Urine filtration membrane under a 4× objective, photographed by an automated digital microscope.
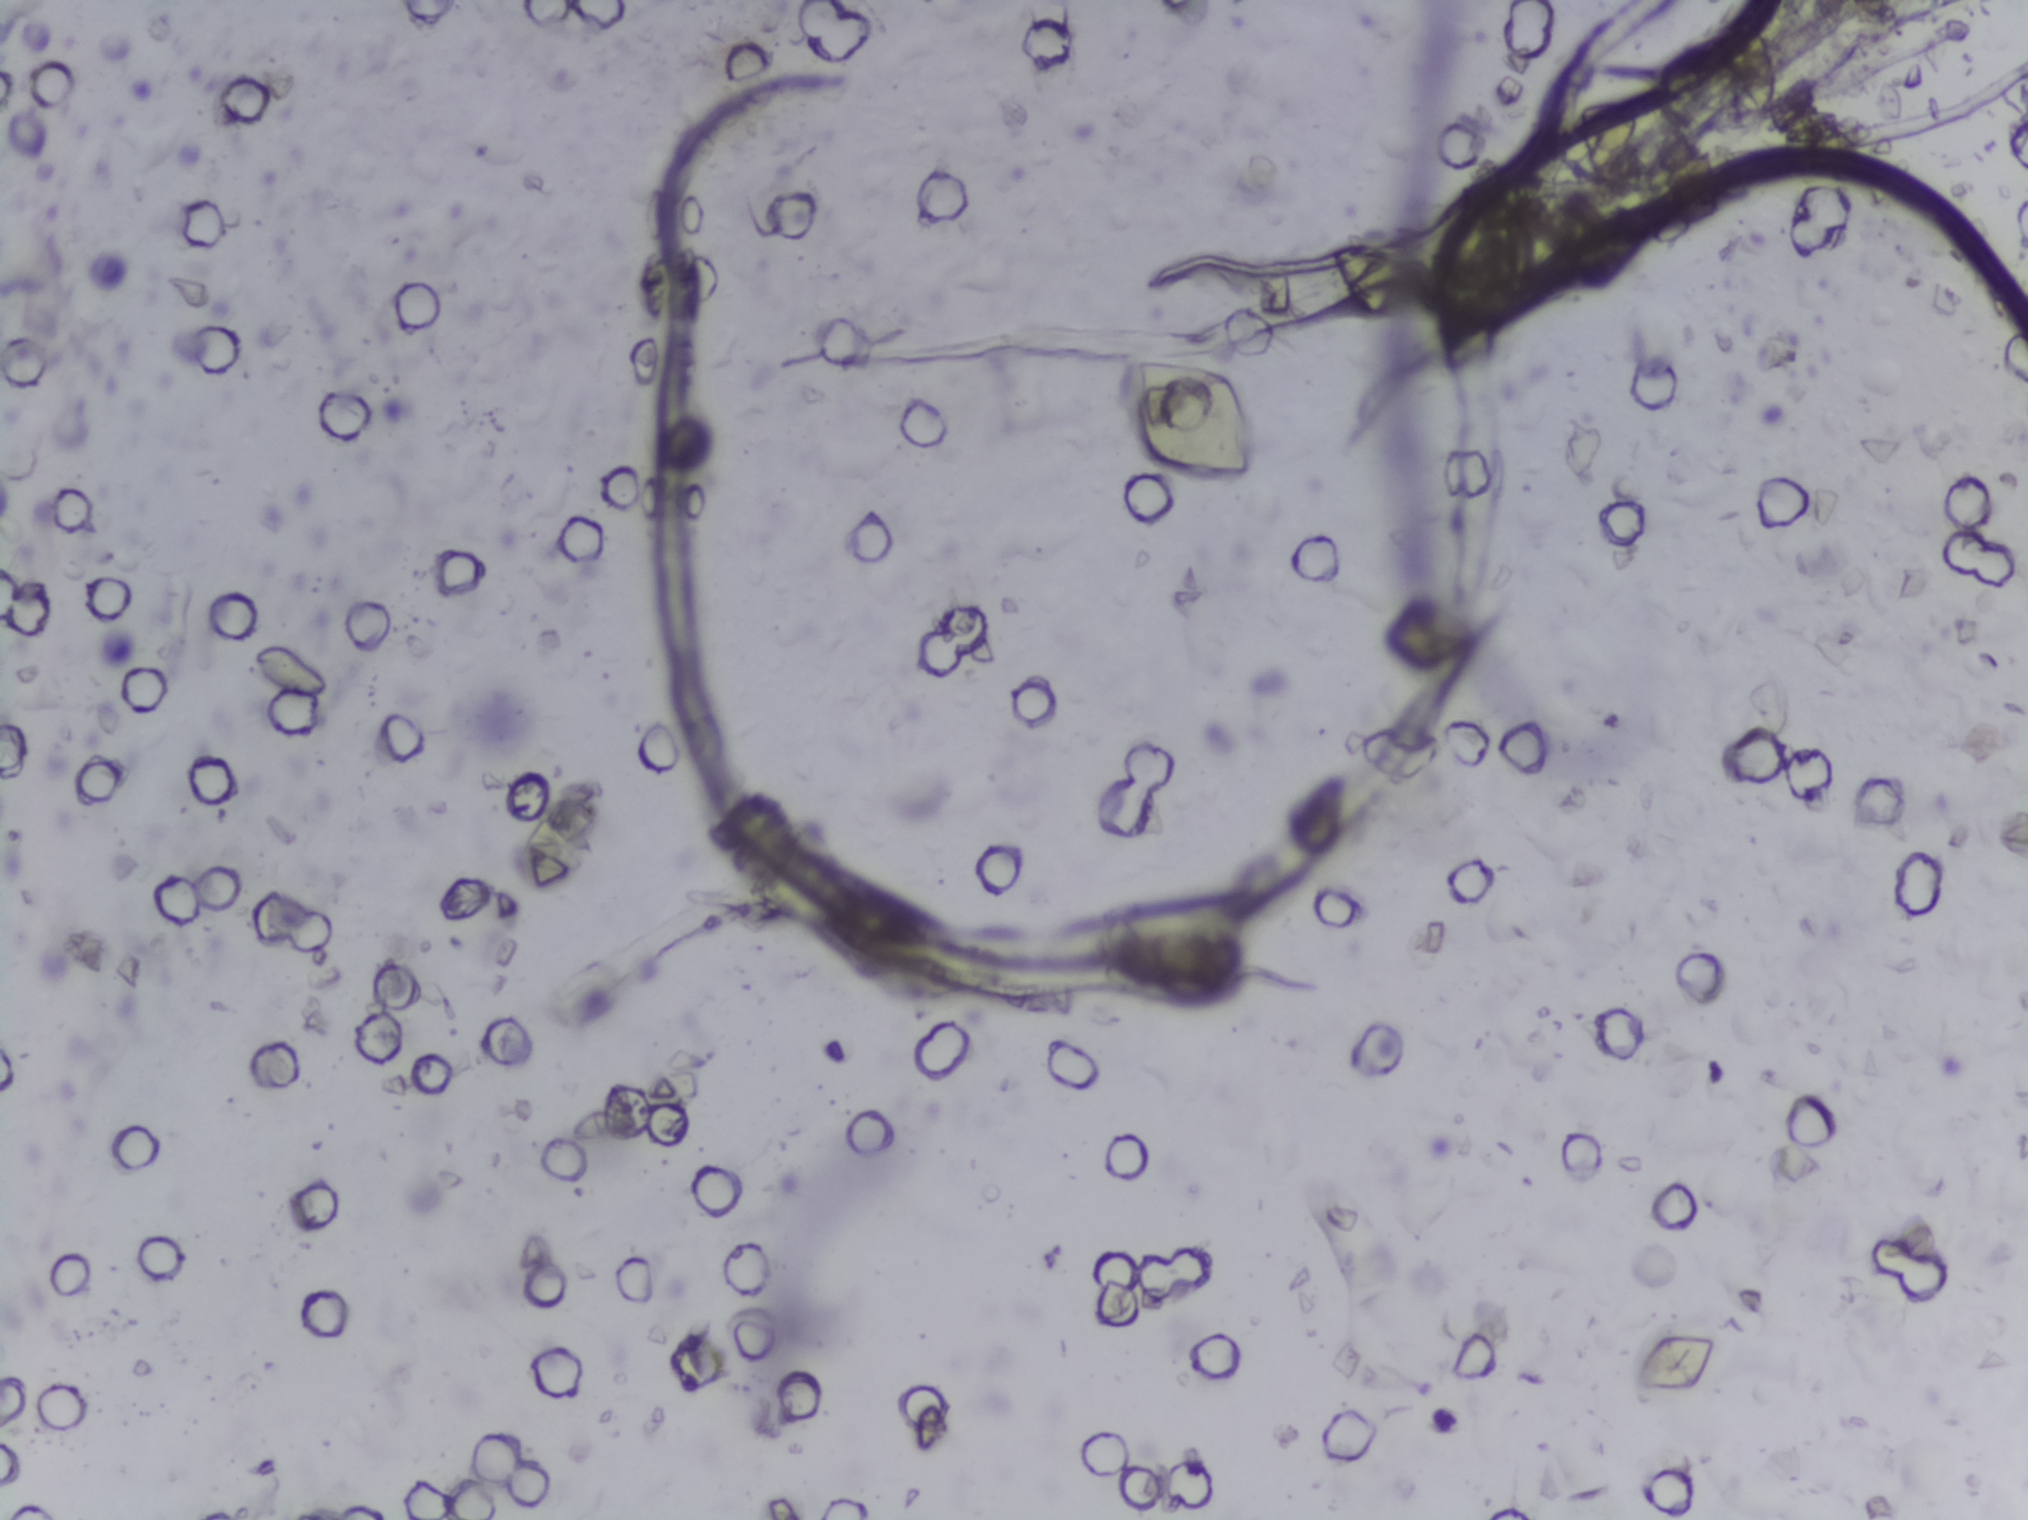
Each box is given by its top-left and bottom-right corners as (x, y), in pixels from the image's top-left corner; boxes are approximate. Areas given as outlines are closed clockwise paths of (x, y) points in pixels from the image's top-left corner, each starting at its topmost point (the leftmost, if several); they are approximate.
Schistosoma eggs: none outlined.